Urine filter membrane photographed through a 4× microscope objective. Field of view: about 1.5 mm wide and 1.1 mm high.
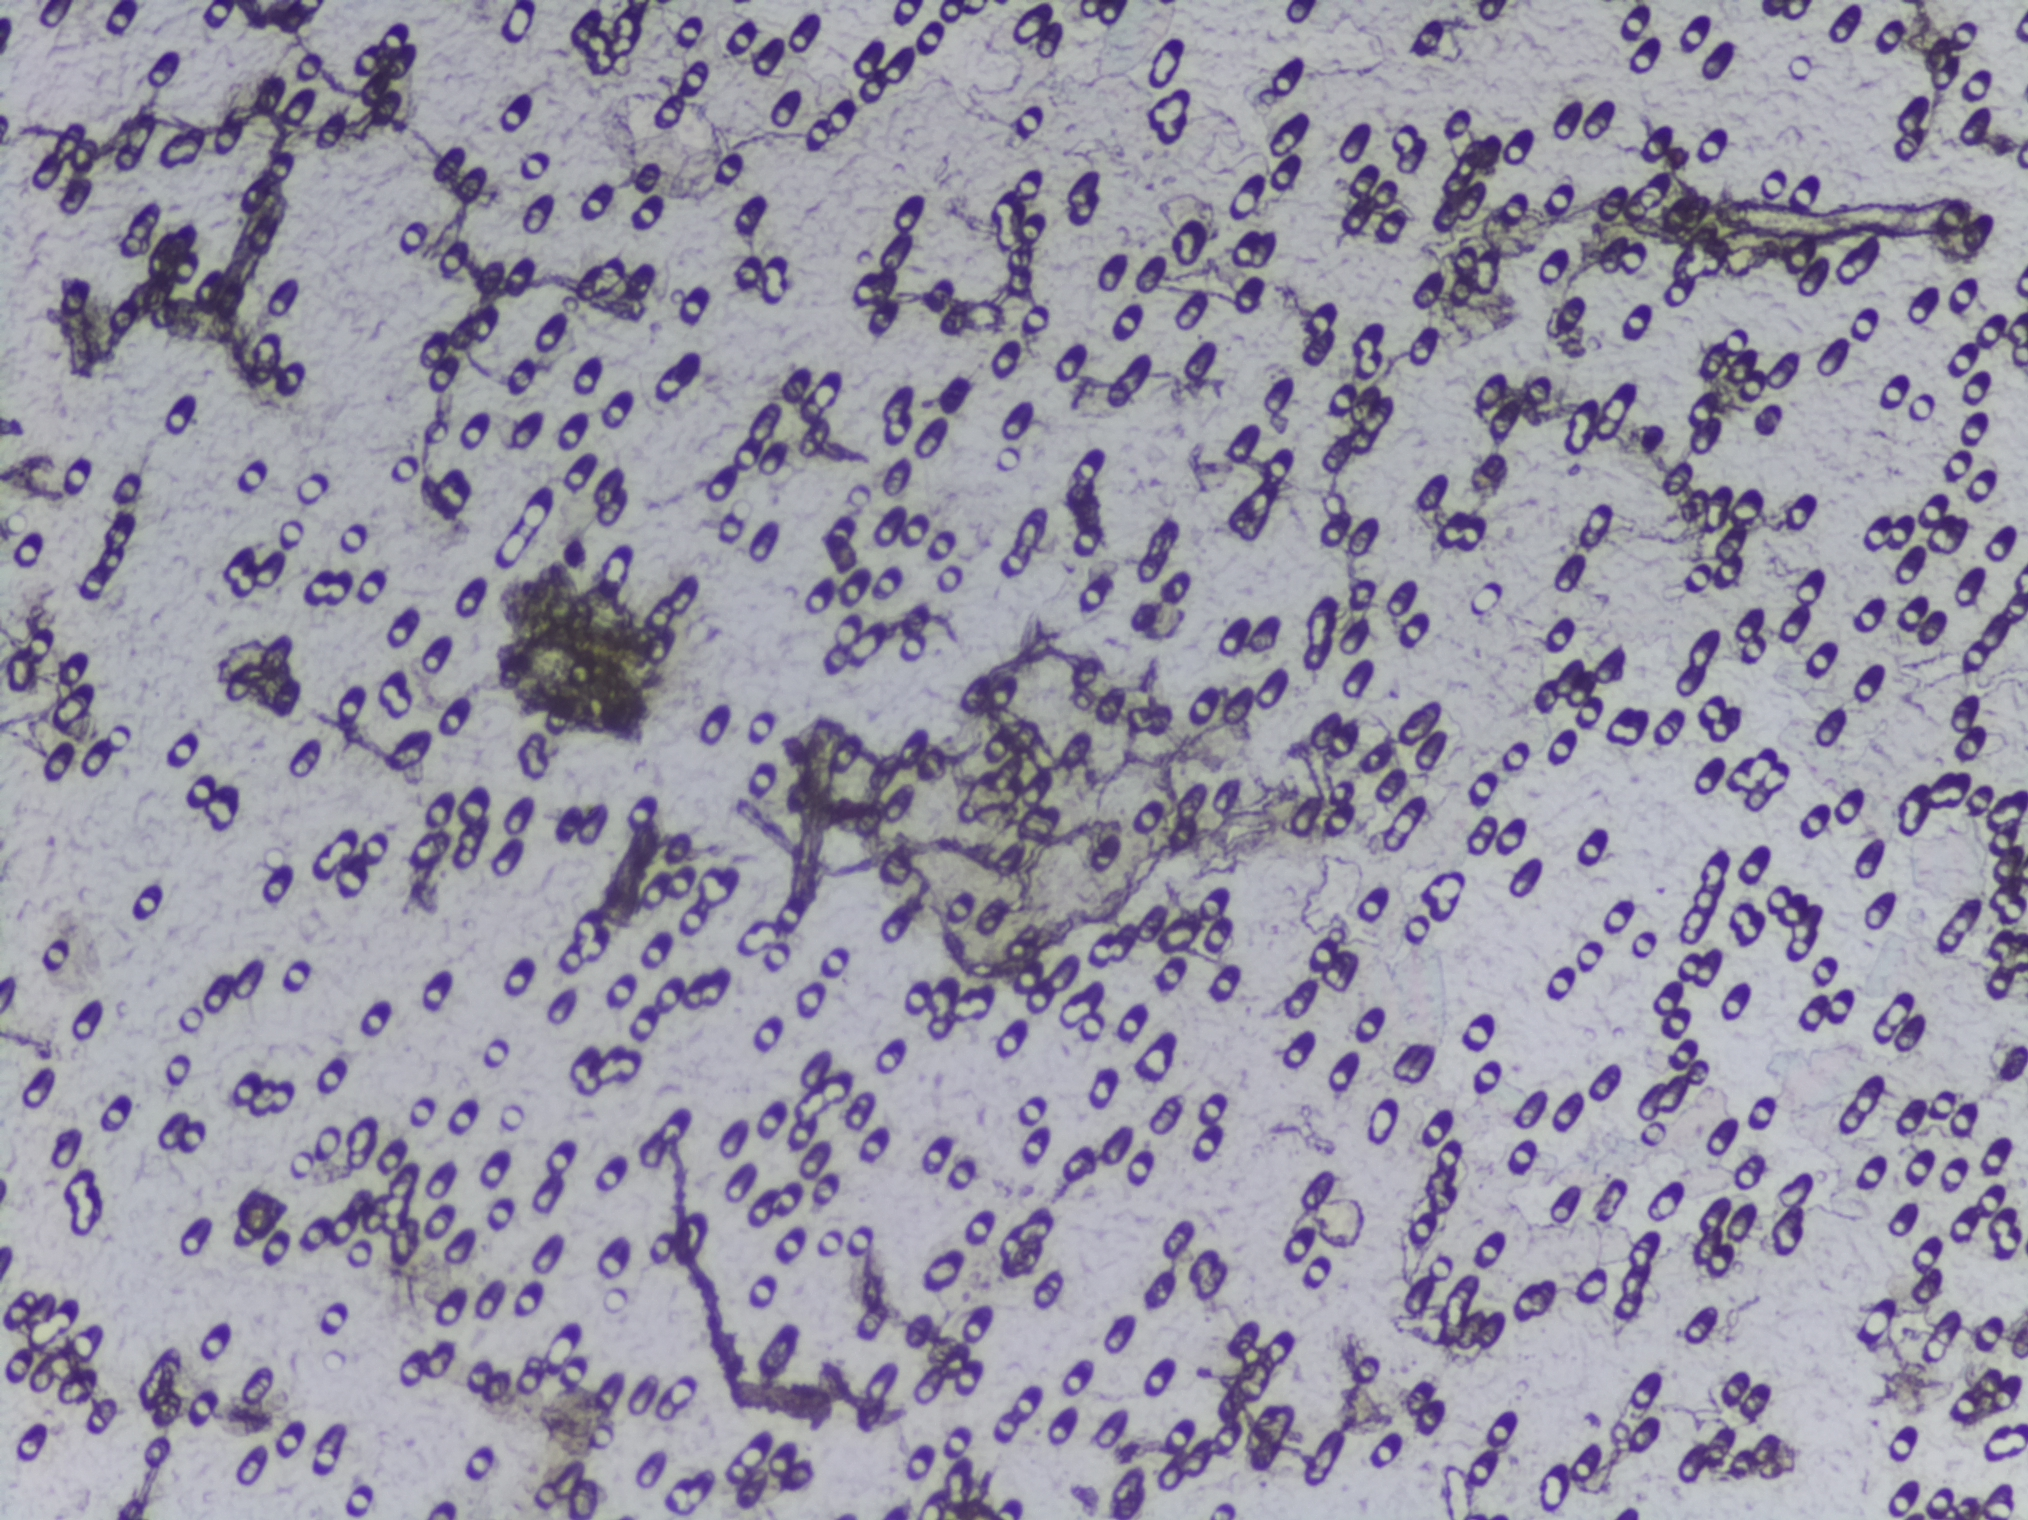
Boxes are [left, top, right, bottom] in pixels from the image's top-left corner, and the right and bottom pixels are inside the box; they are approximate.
{"schistosoma_egg_areas_xyxy_px": [[492, 639, 652, 745]]}
Eggs that touch can end up inside the same outlined area.